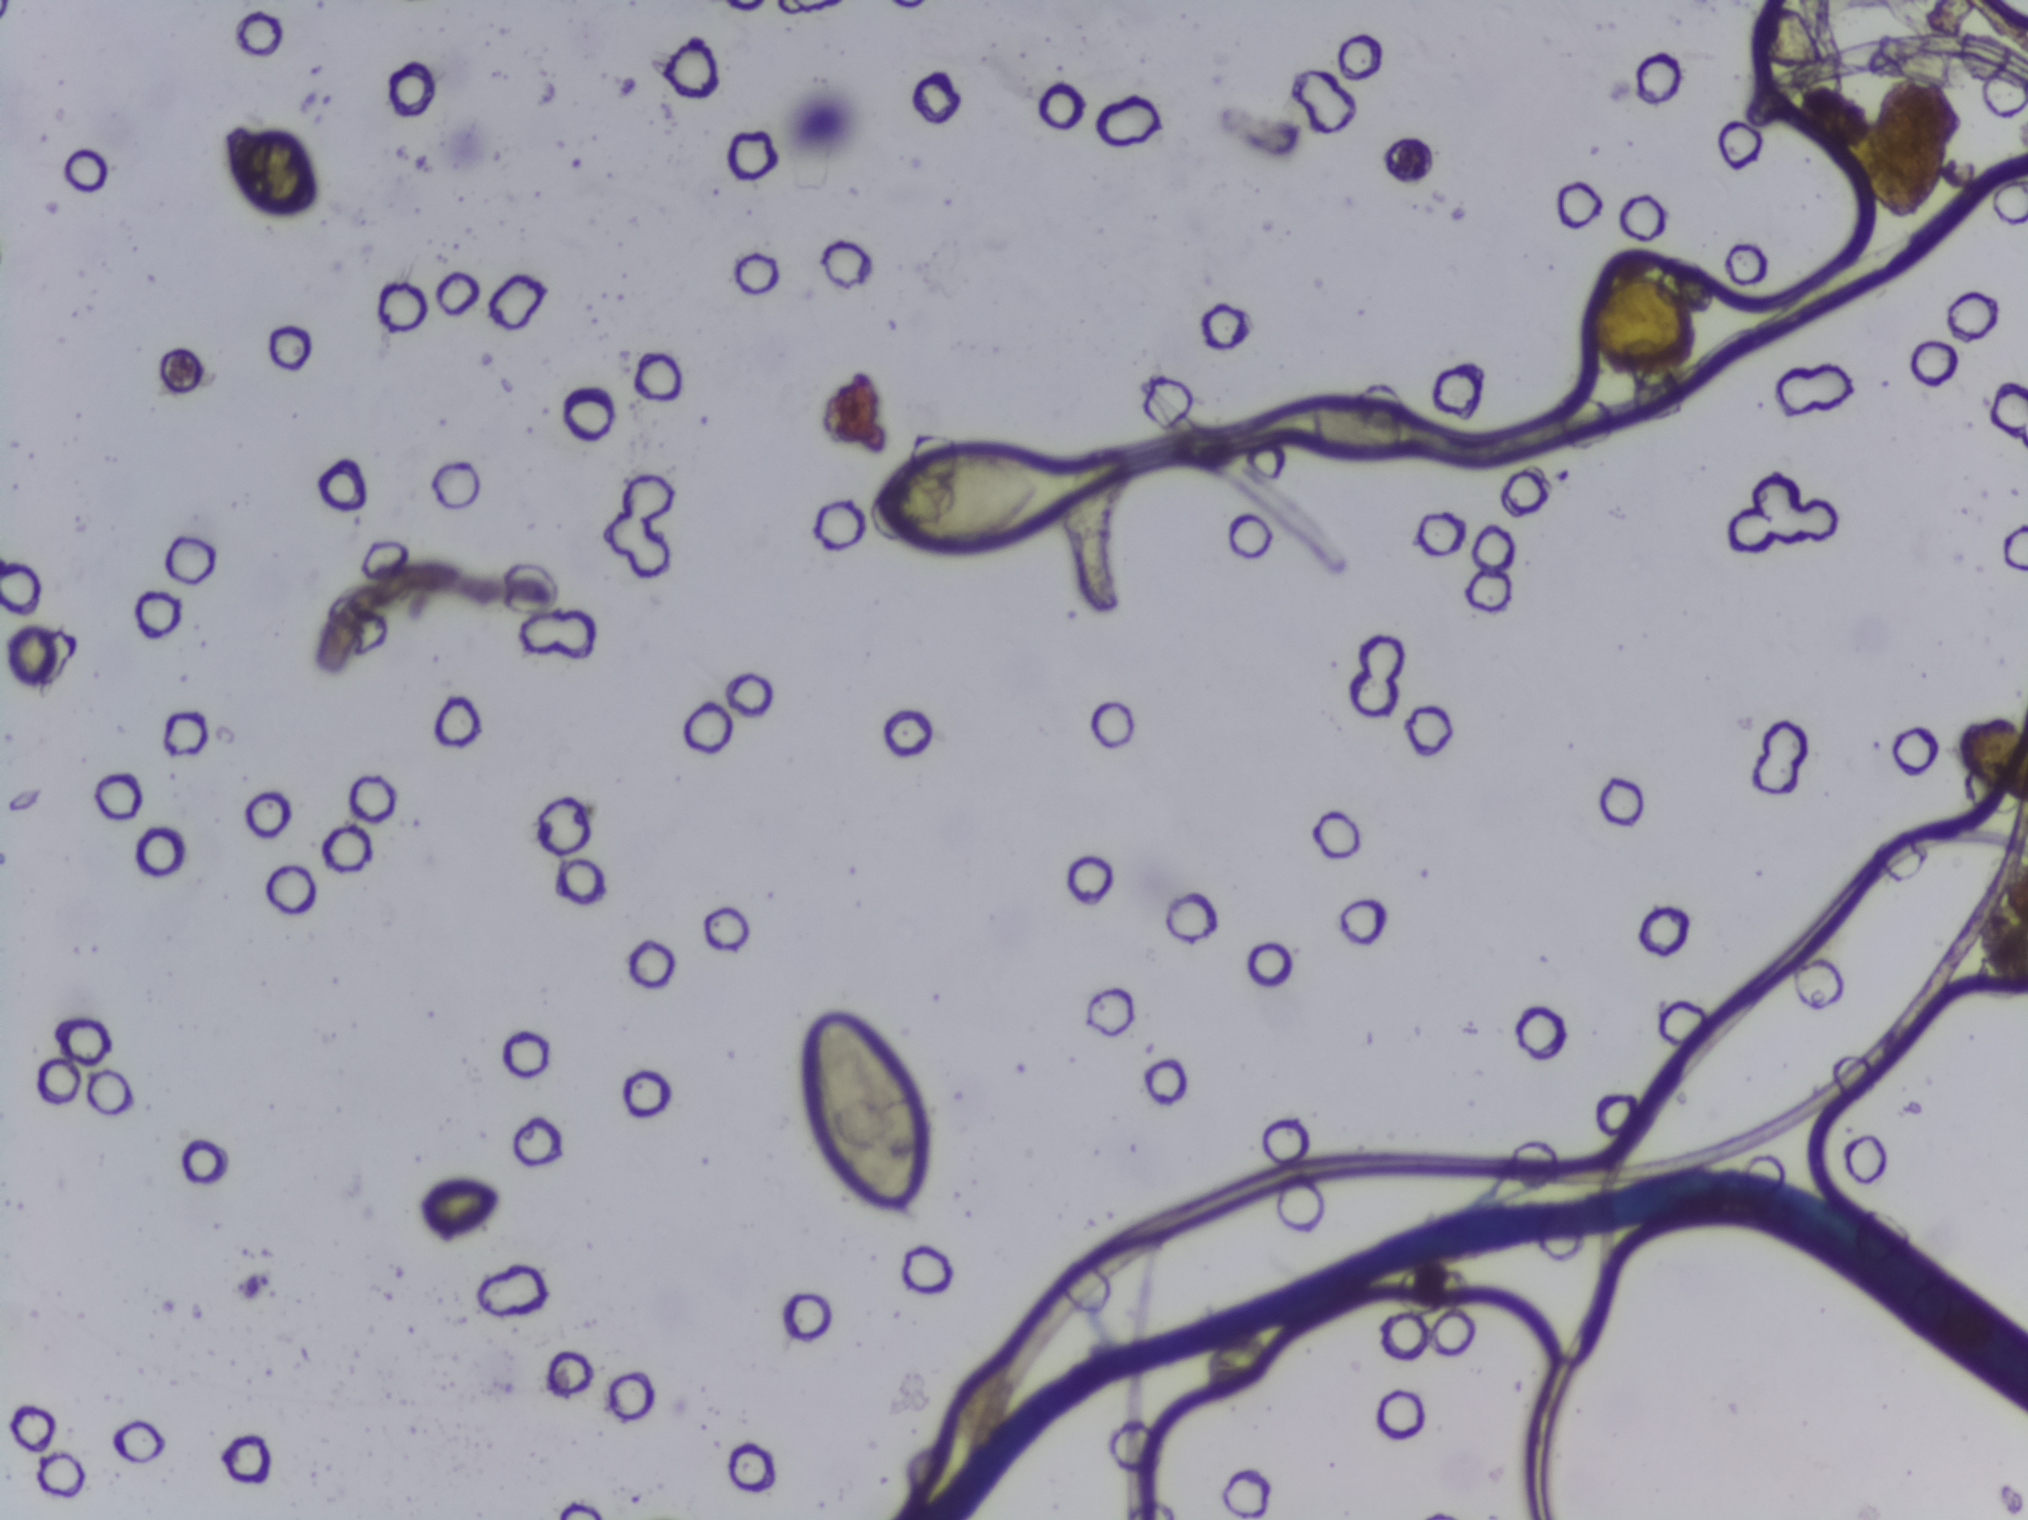
Urine filtration membrane under a 4× objective, photographed by an automated digital microscope.
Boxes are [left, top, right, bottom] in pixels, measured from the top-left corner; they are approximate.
Schistosoma eggs are outlined in the expert annotation at [806, 1013, 928, 1225] and [876, 447, 1078, 551]. A single outlined area may contain several eggs.